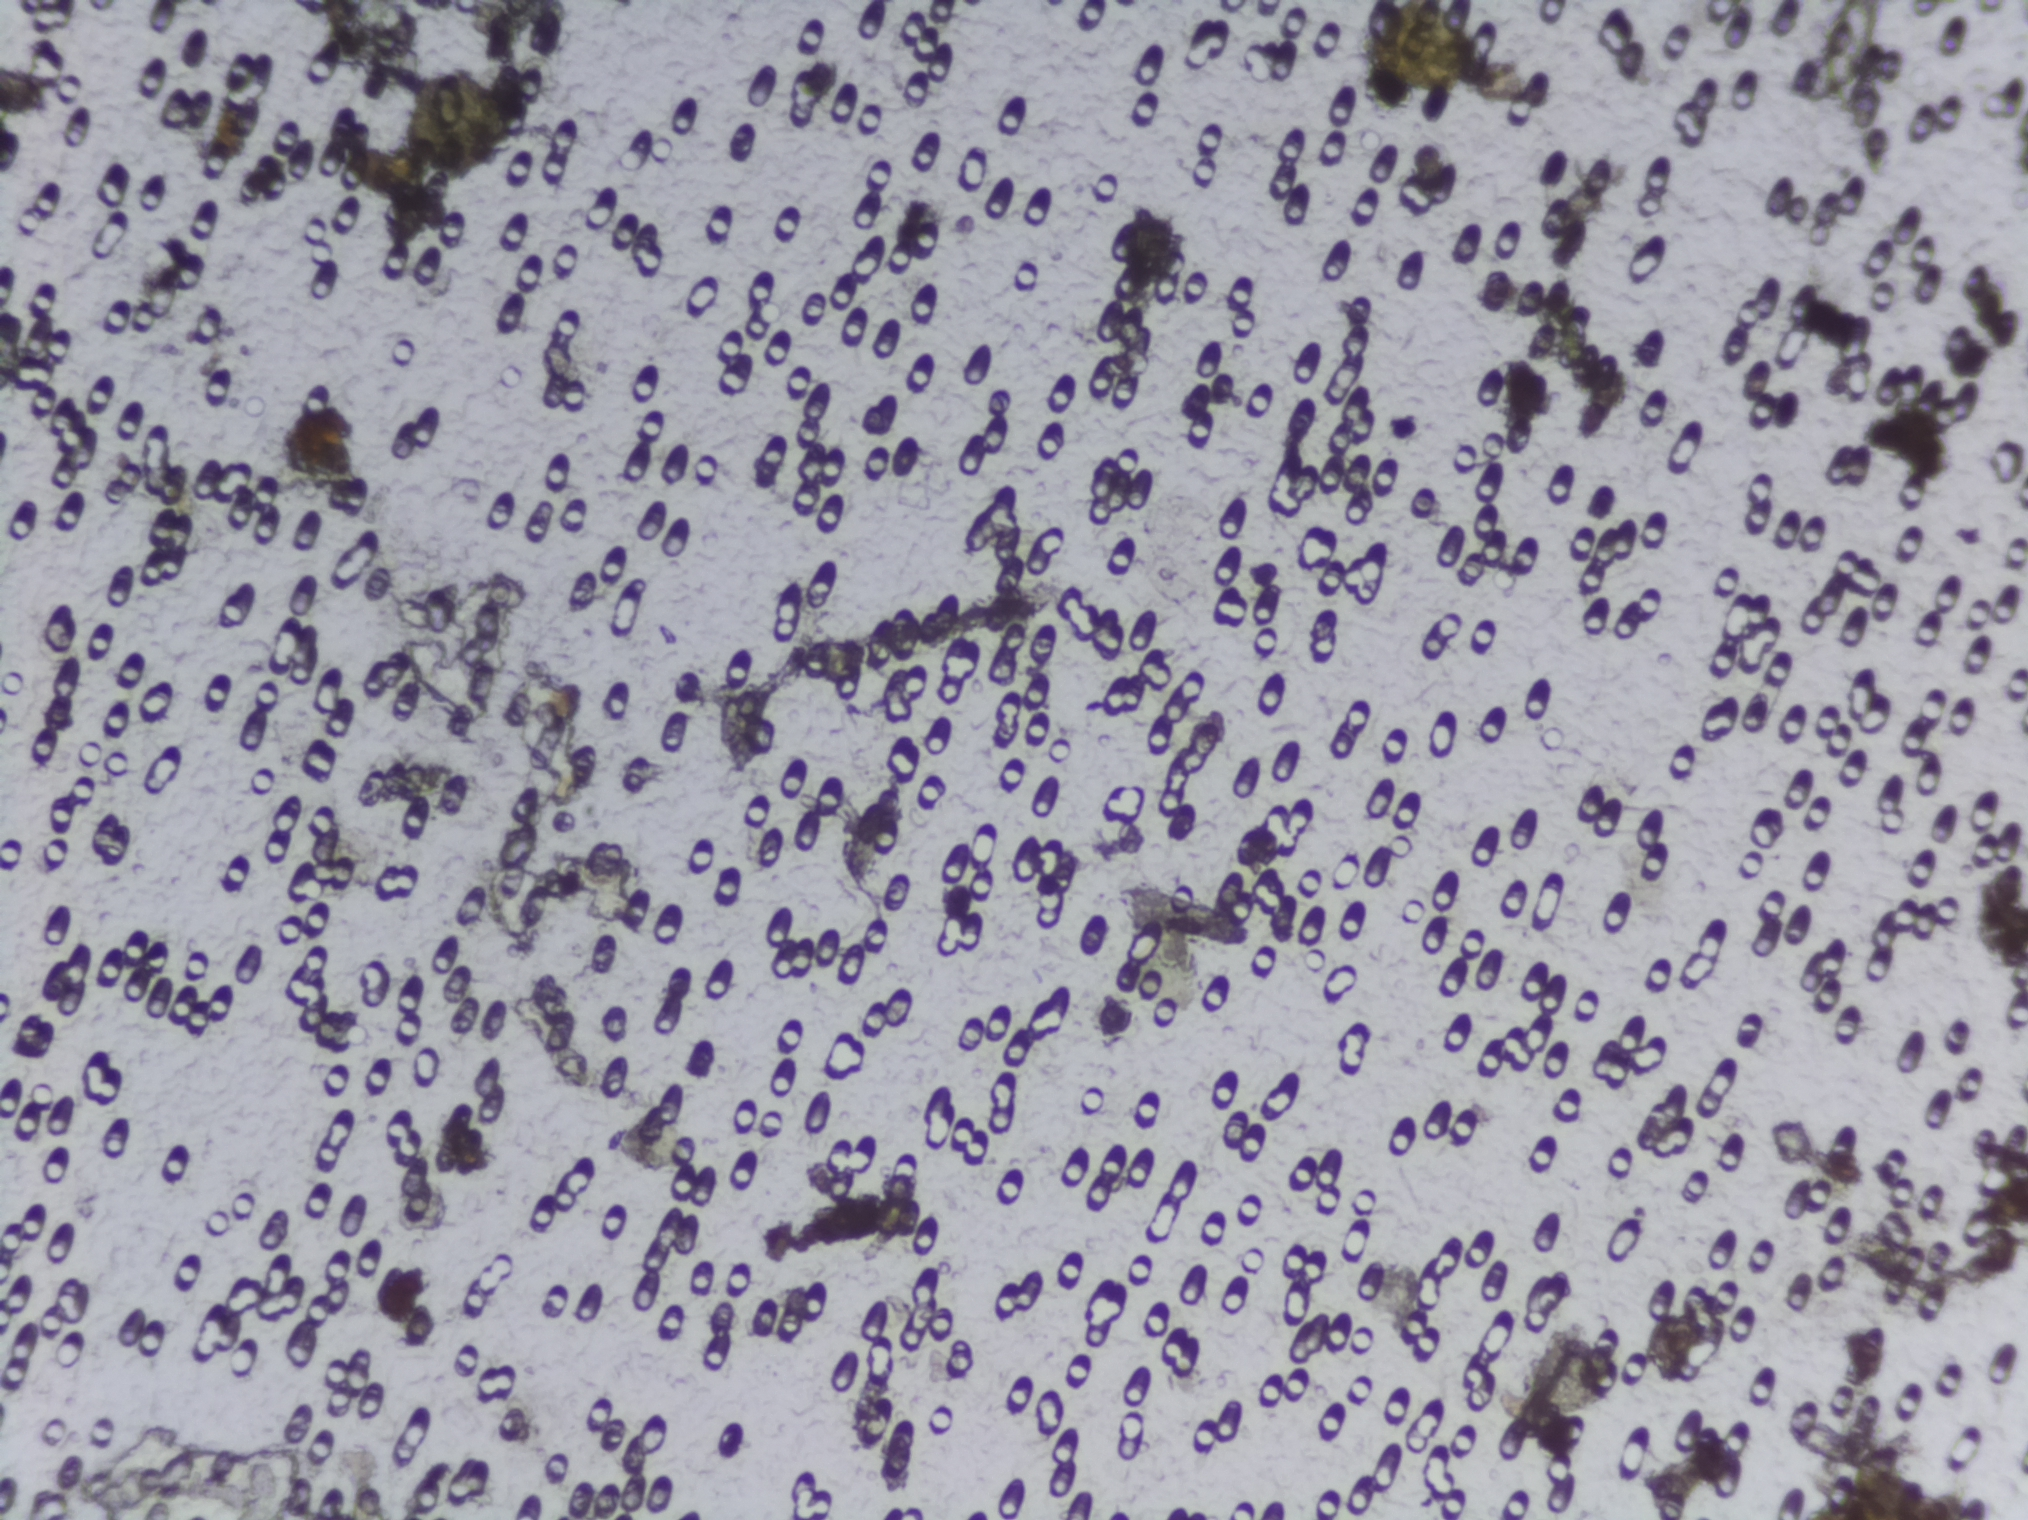
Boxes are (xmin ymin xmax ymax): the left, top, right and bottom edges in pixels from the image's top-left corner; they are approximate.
No area of this image was outlined as a Schistosoma egg.
Photomicrograph of a urine filtration membrane, 4× objective.